One field of view of a urine filter membrane, 4× objective, 2028 × 1520 pixels.
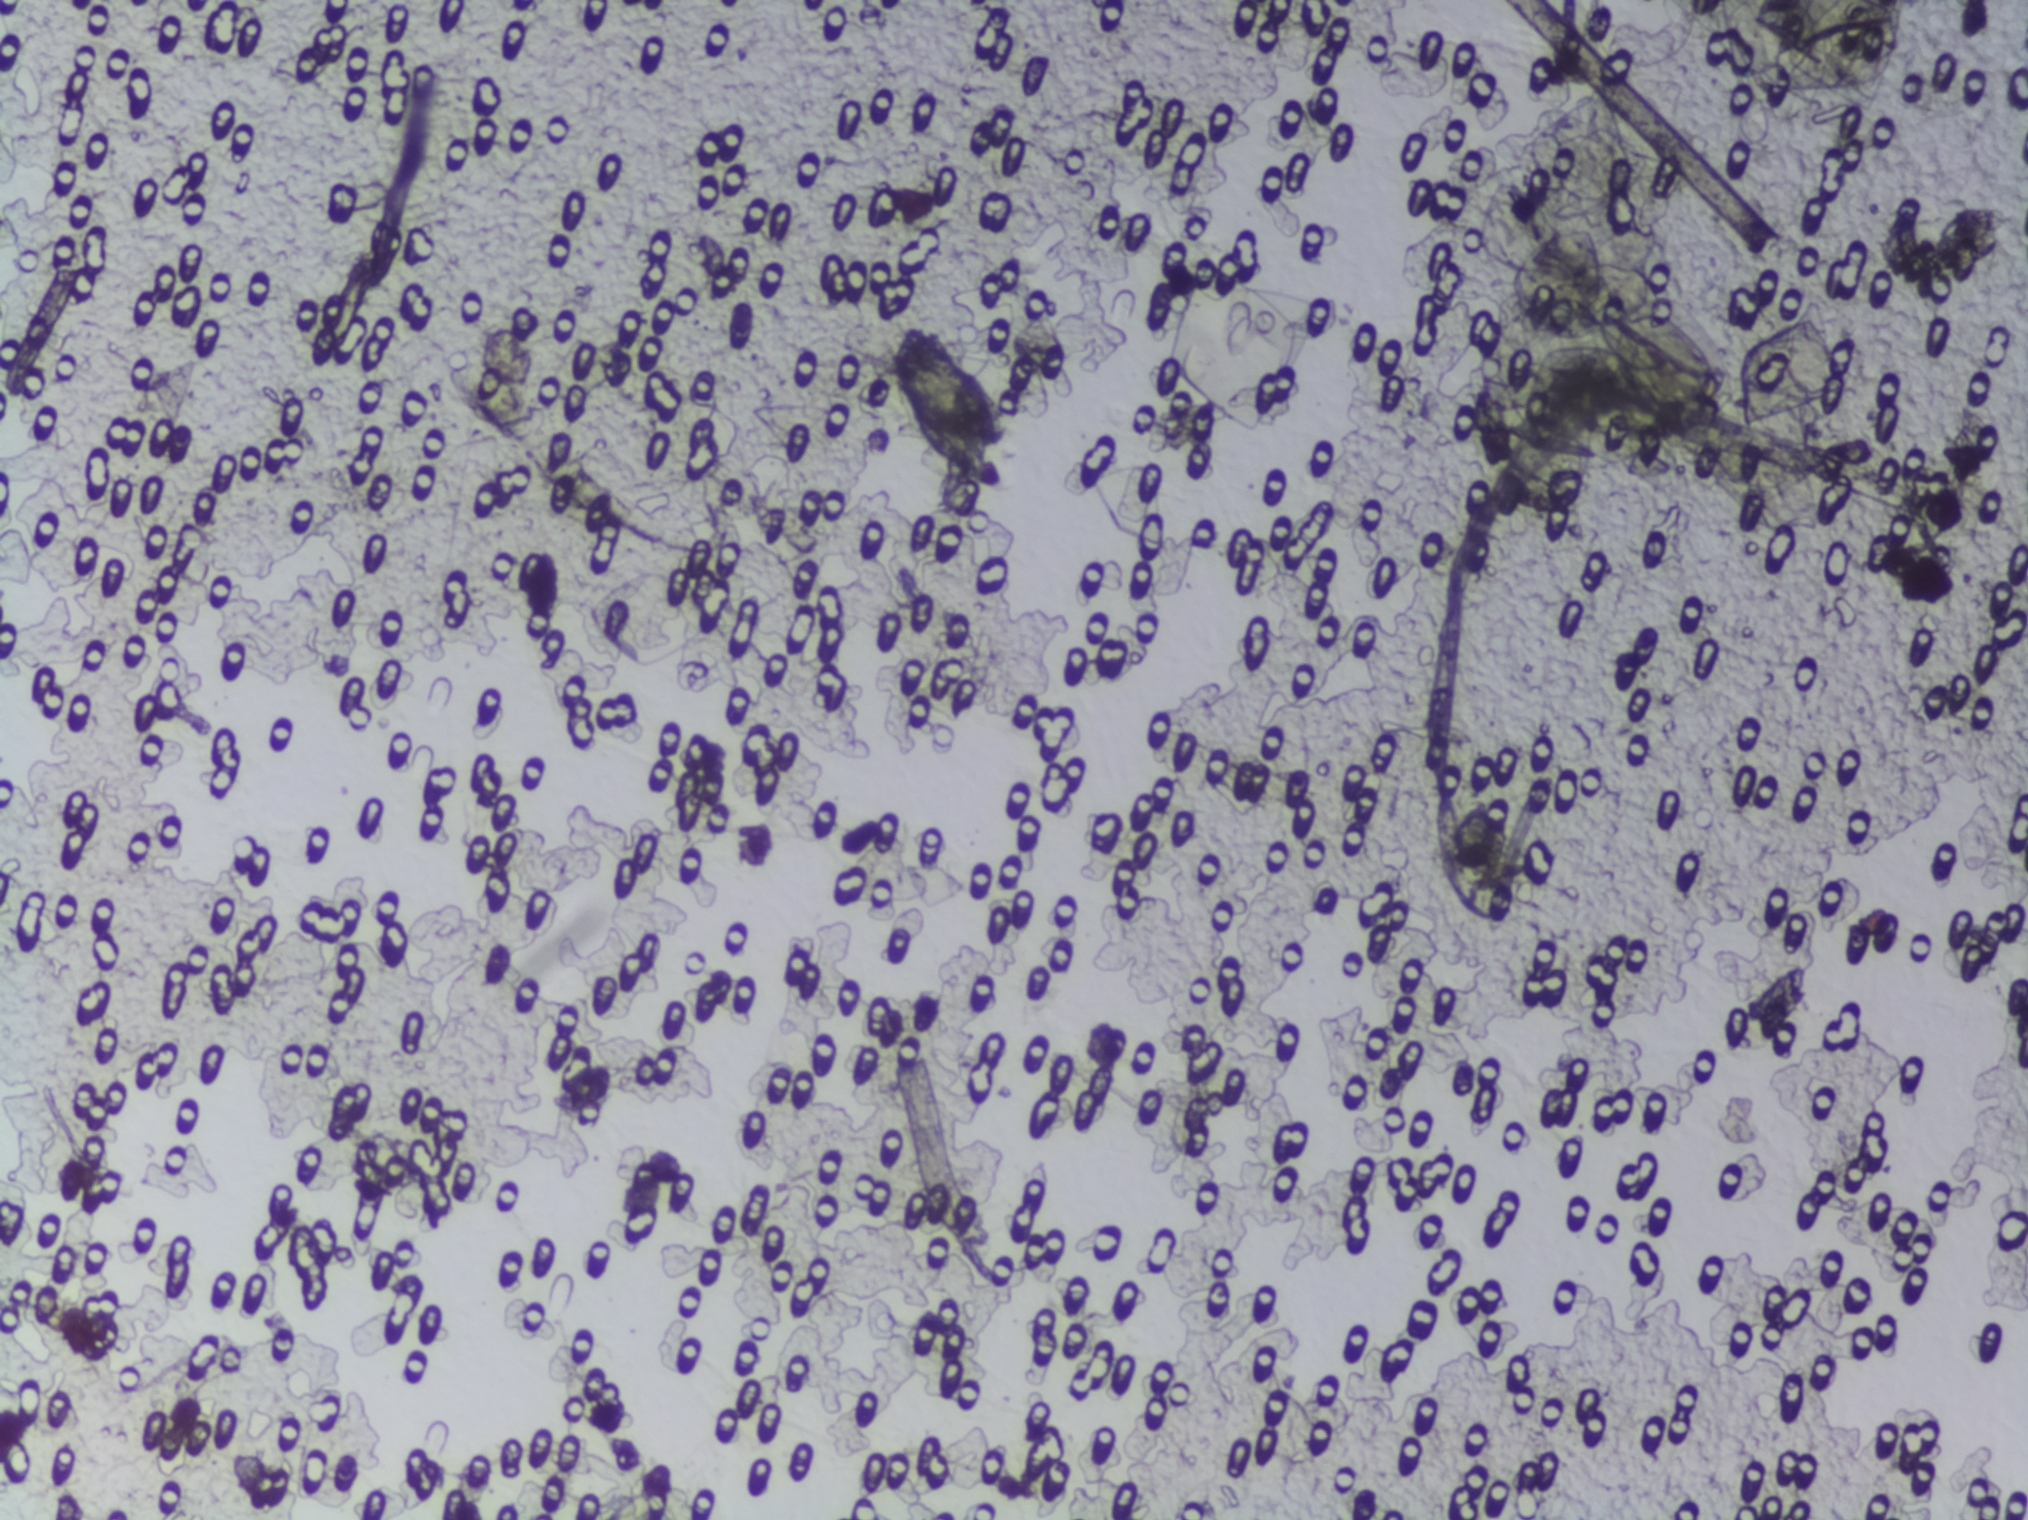
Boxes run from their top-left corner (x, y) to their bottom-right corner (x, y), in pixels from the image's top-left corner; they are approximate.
Schistosoma eggs, outlined areas: (887, 326) to (1004, 489). A single outlined area may contain several eggs.